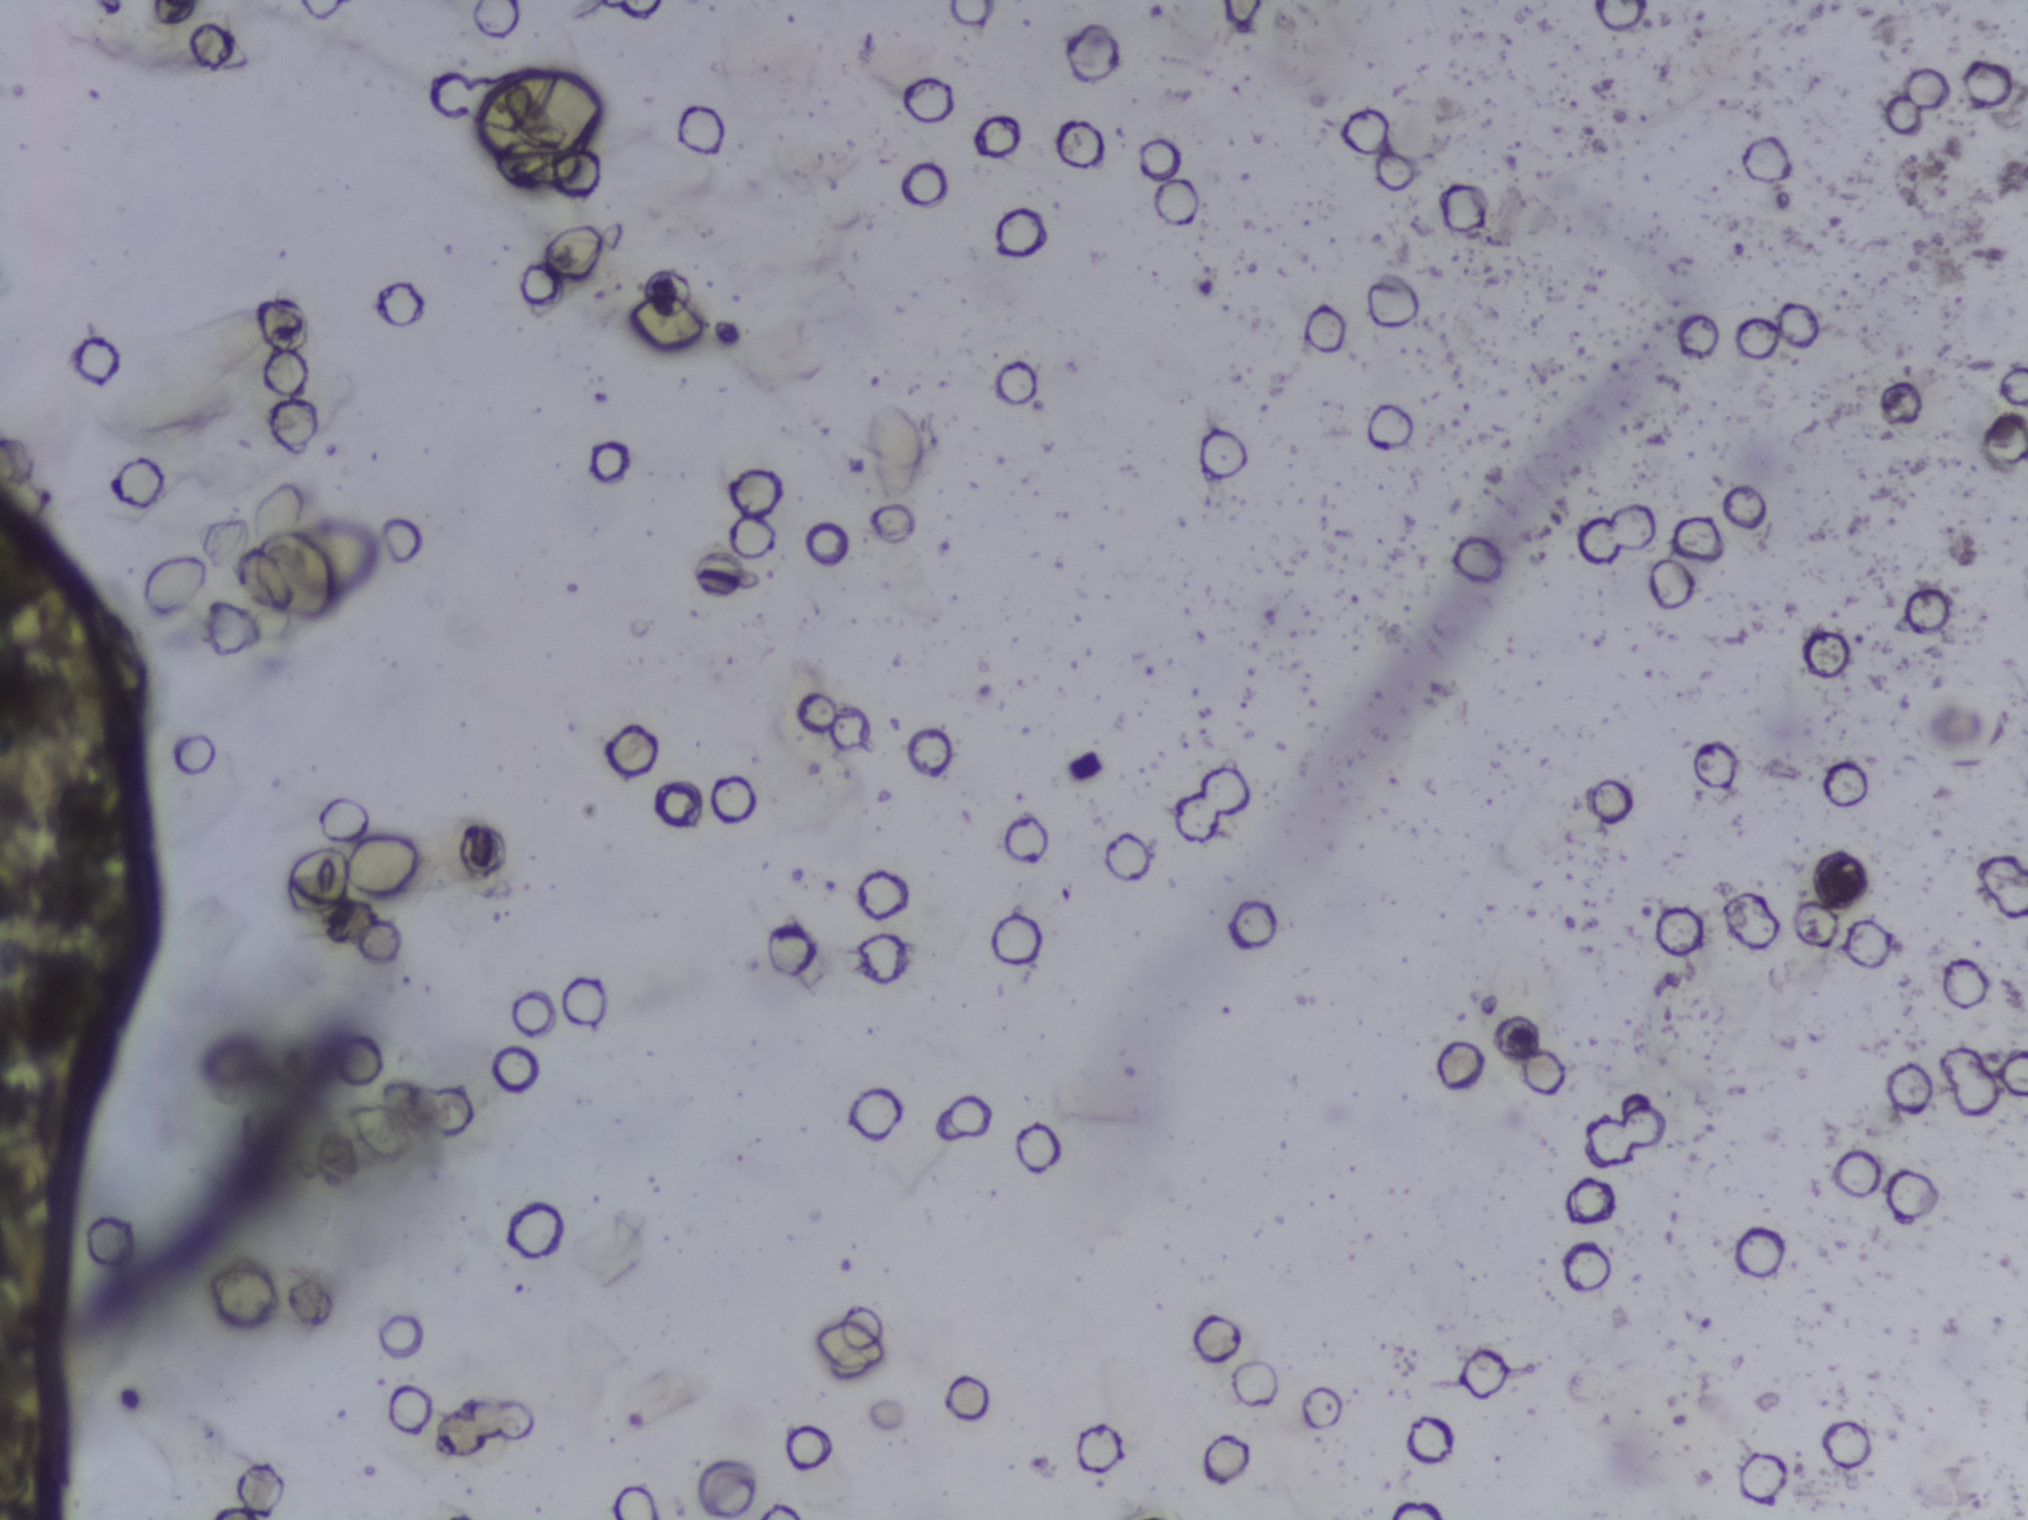
Photograph from an automated digital microscope: urine filter membrane, 4× objective. The field of view is about 1.5 mm × 1.1 mm.
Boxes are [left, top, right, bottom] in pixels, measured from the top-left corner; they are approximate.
No Schistosoma egg is outlined in this image's expert annotation.